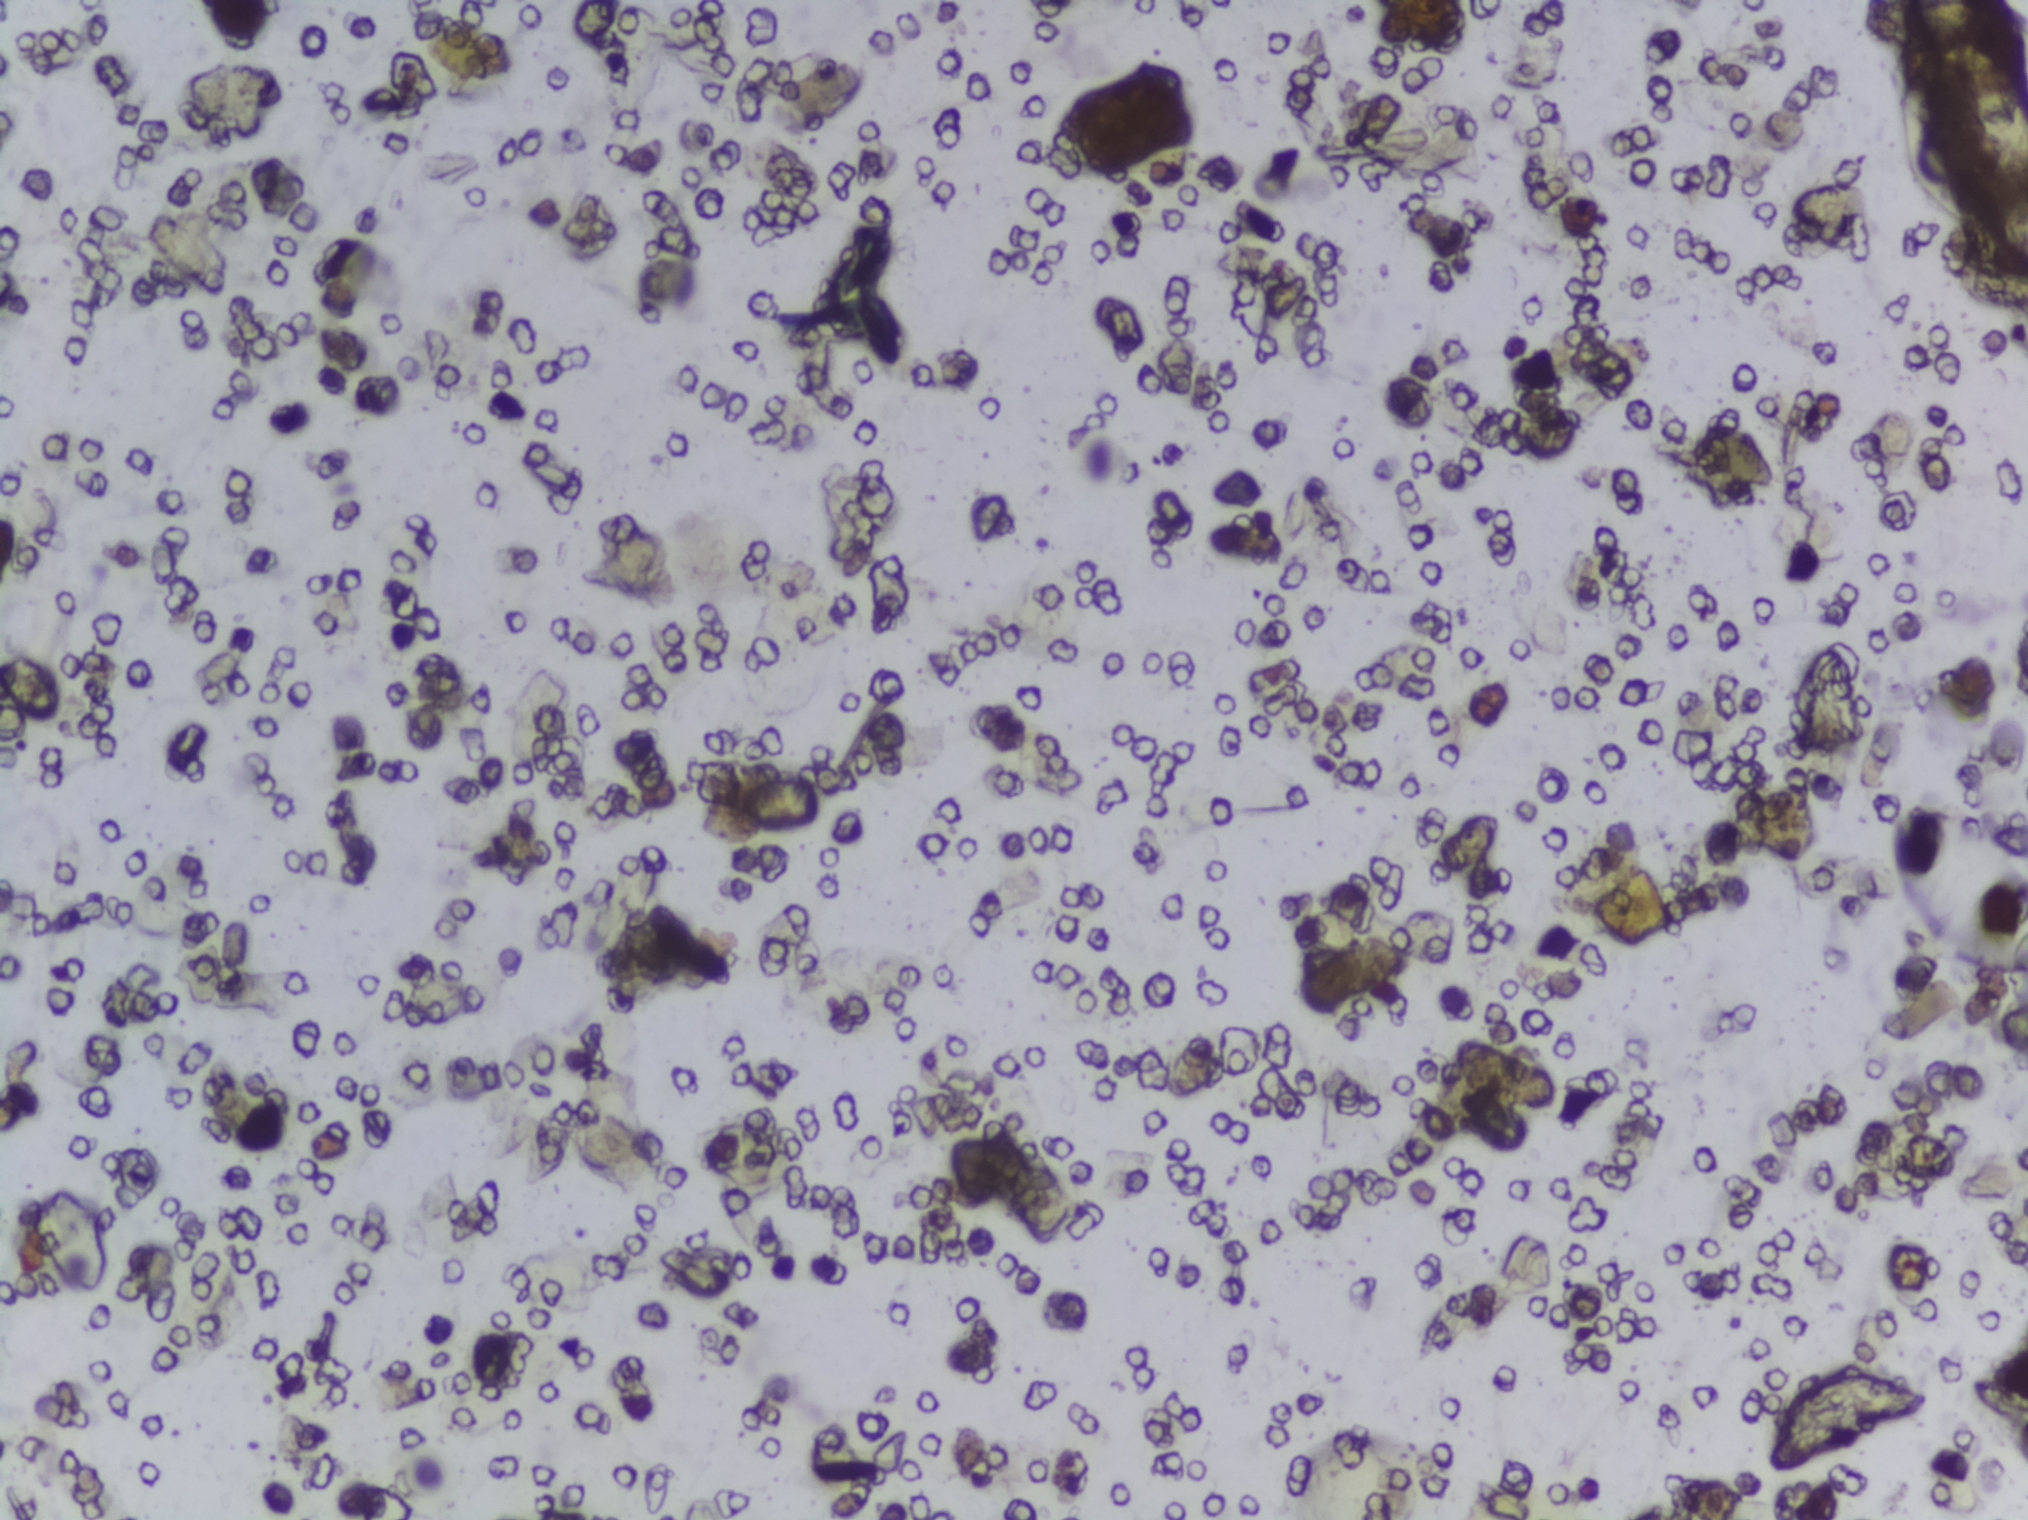
One field of view of a urine filter membrane, 4× objective, 2028 × 1520 pixels. The image covers about 1.5 × 1.1 mm of the membrane.
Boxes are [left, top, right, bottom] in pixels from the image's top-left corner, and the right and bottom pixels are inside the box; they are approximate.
{"schistosoma_egg_areas_xyxy_px": [[1898, 76, 1987, 224]]}
About 0.3% of the image's pixels are marked (the marked pixels themselves, not the box around them). Eggs that touch can end up inside the same outlined area. Any one outlined egg may, rarely, be S. mansoni rather than S. haematobium.